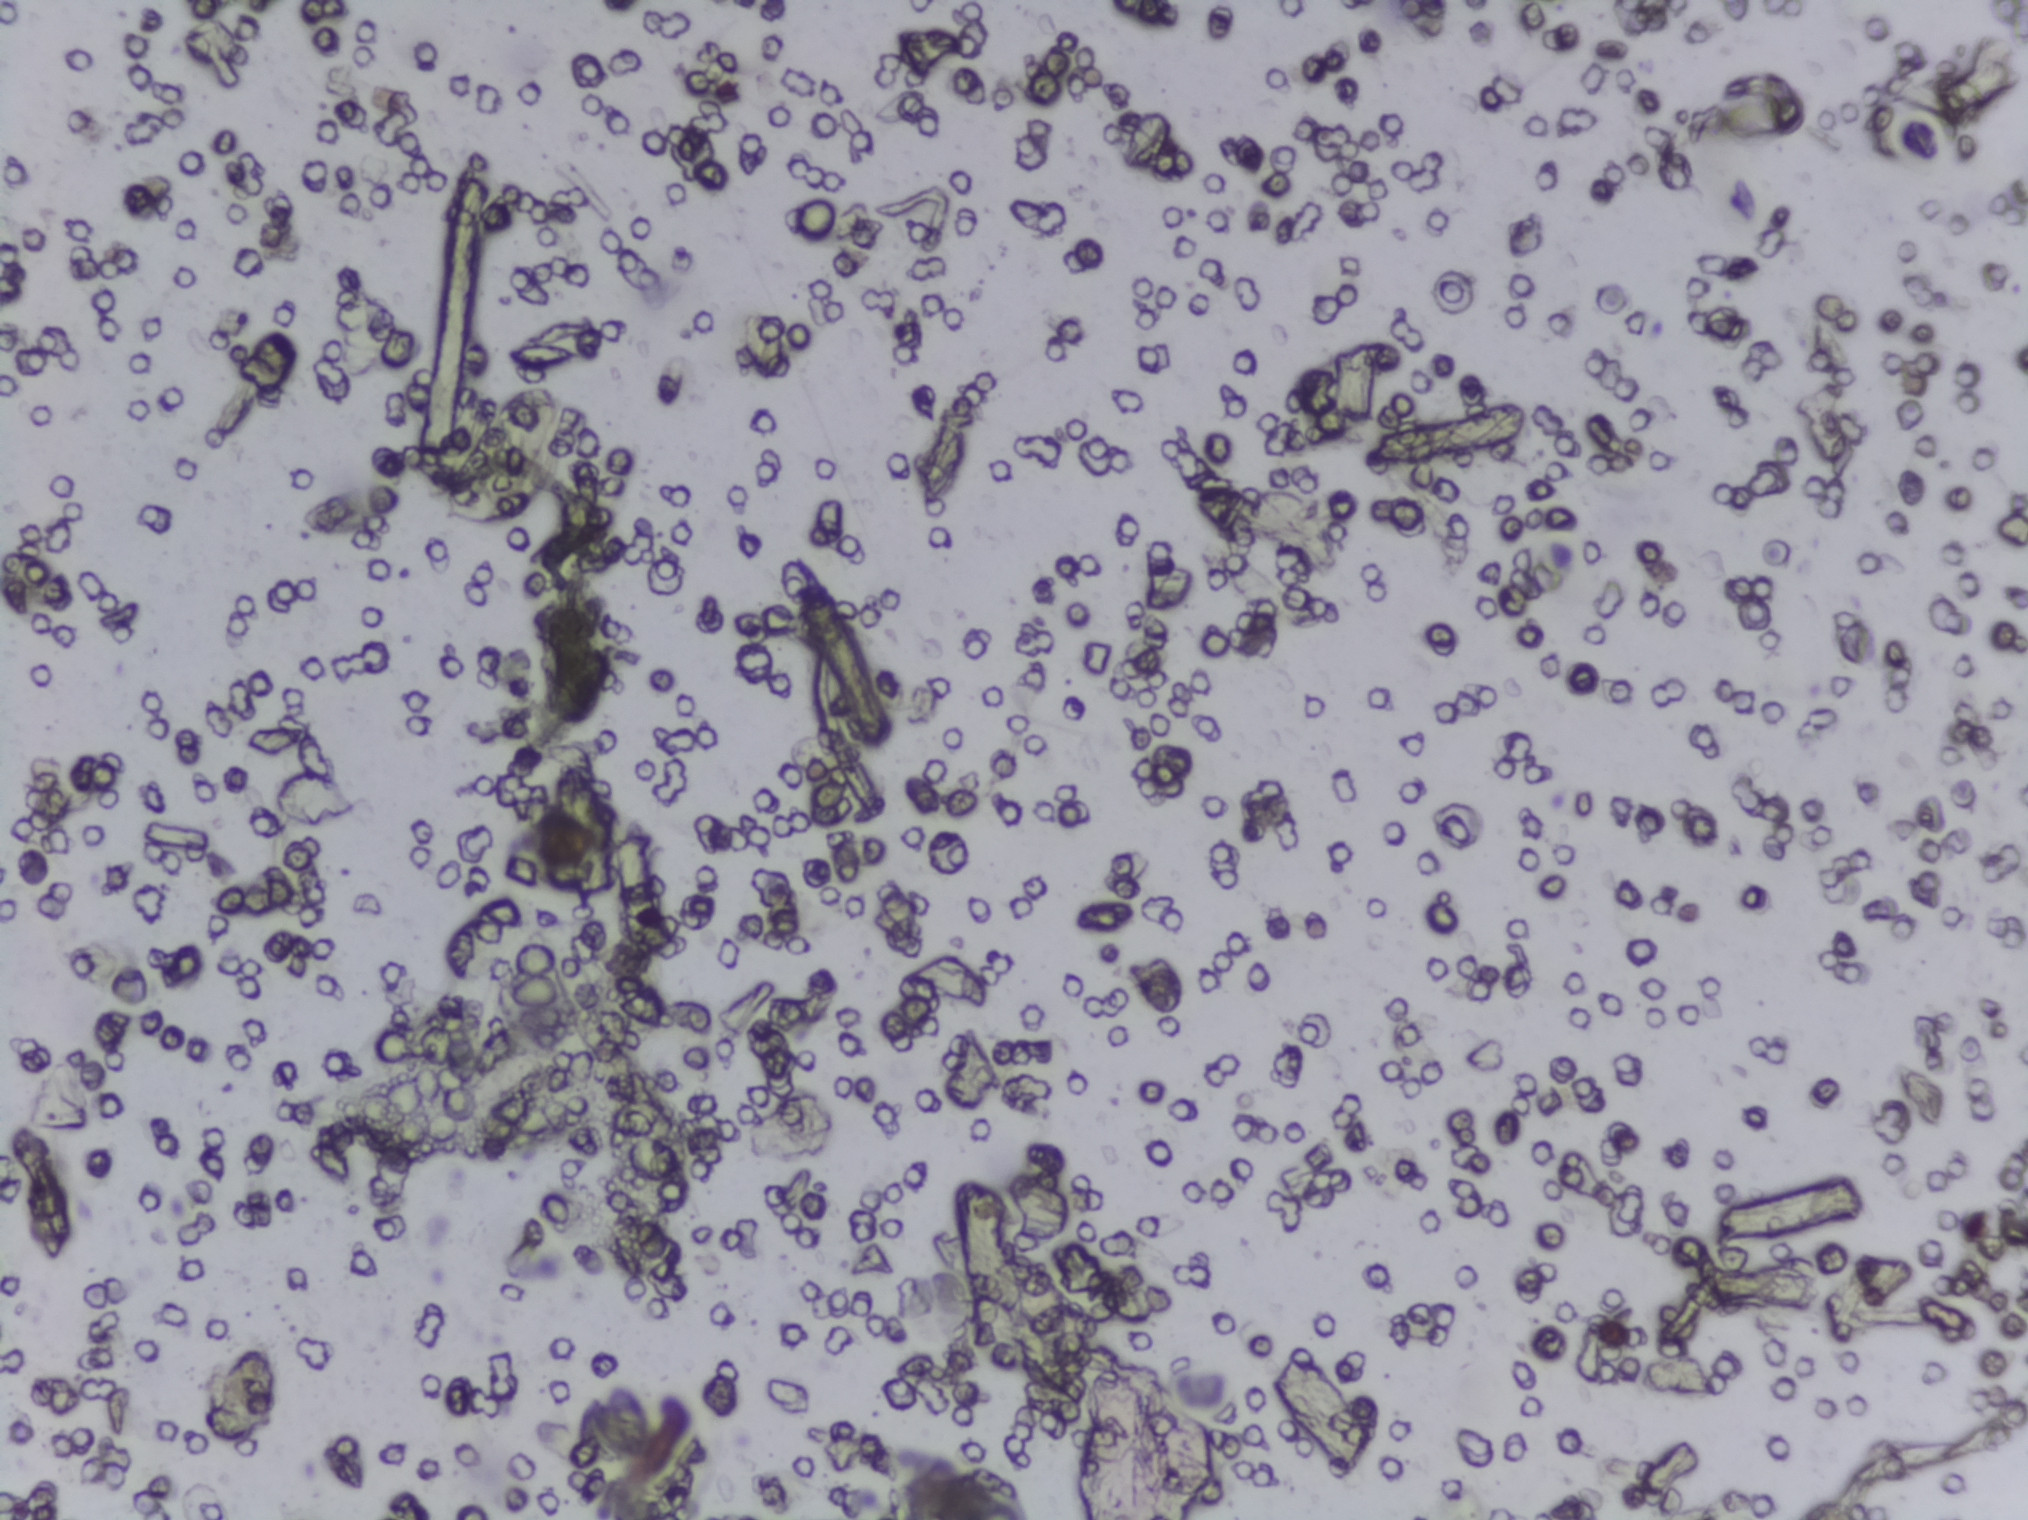
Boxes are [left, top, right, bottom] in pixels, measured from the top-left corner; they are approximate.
One area of this image is outlined as Schistosoma eggs: [443, 389, 569, 527]. A single outlined area may contain several eggs.
Urine filter membrane photographed through a 4× microscope objective.